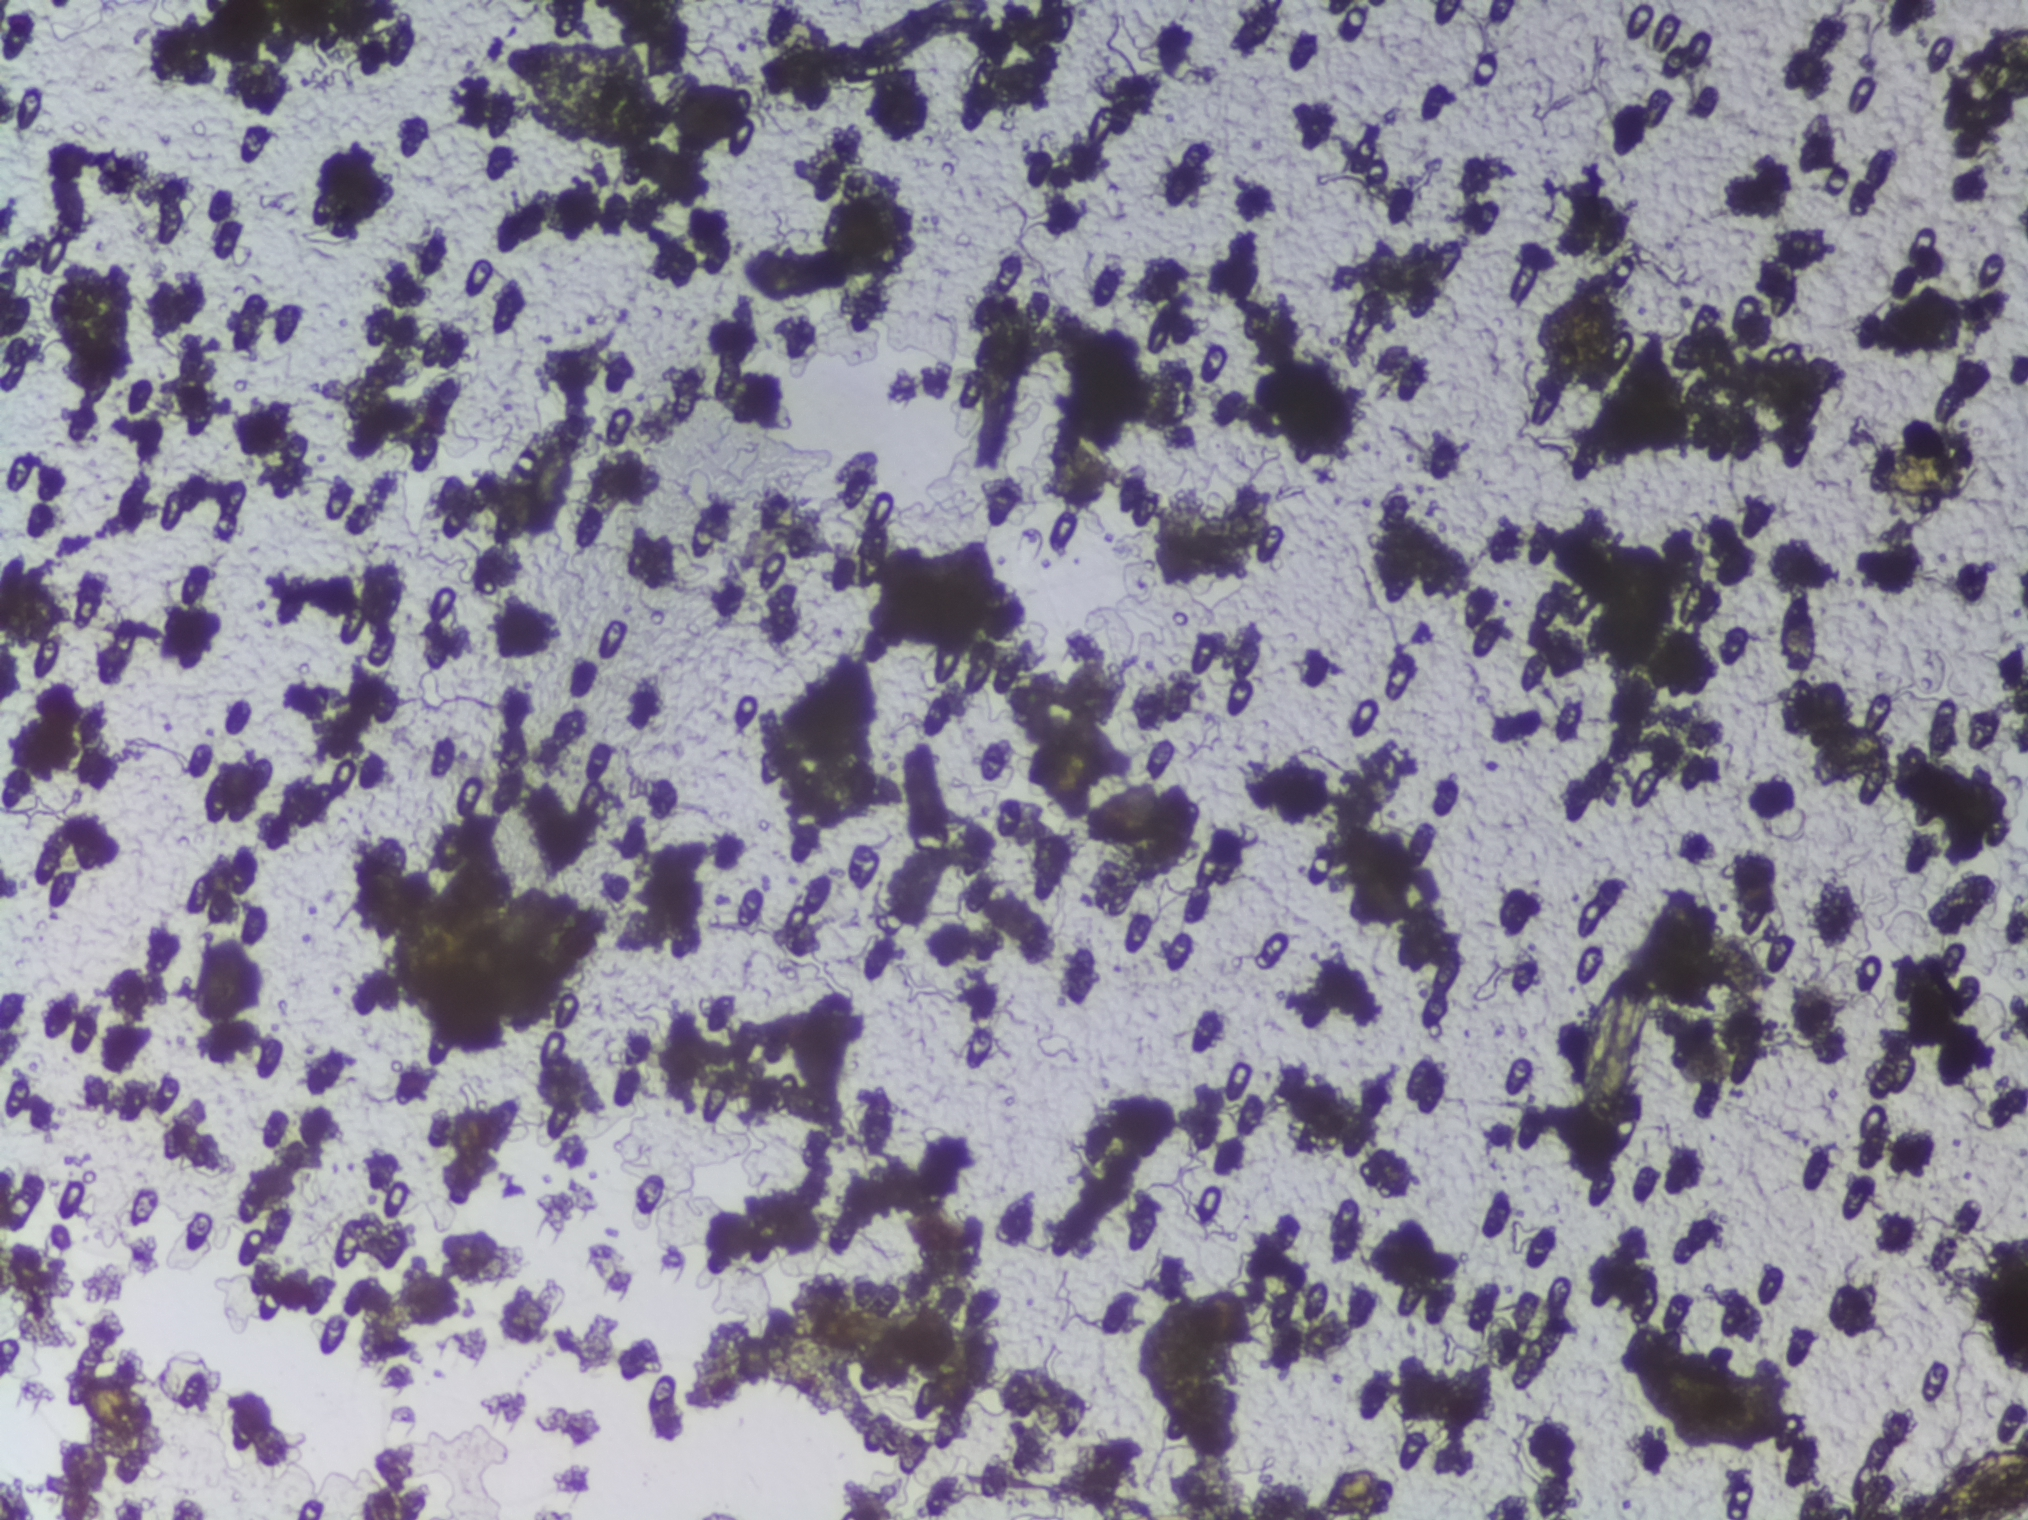
Urine filter membrane photographed through a 4× microscope objective.
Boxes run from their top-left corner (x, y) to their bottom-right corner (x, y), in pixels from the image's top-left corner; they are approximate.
Two areas of this image are outlined as Schistosoma eggs, from left to right: (1572, 967) to (1658, 1127) and (1913, 1447) to (2027, 1519) (reaching the right and bottom edges of the frame). An outlined area can hold more than one egg. Any one outlined egg may, rarely, be S. mansoni rather than S. haematobium.